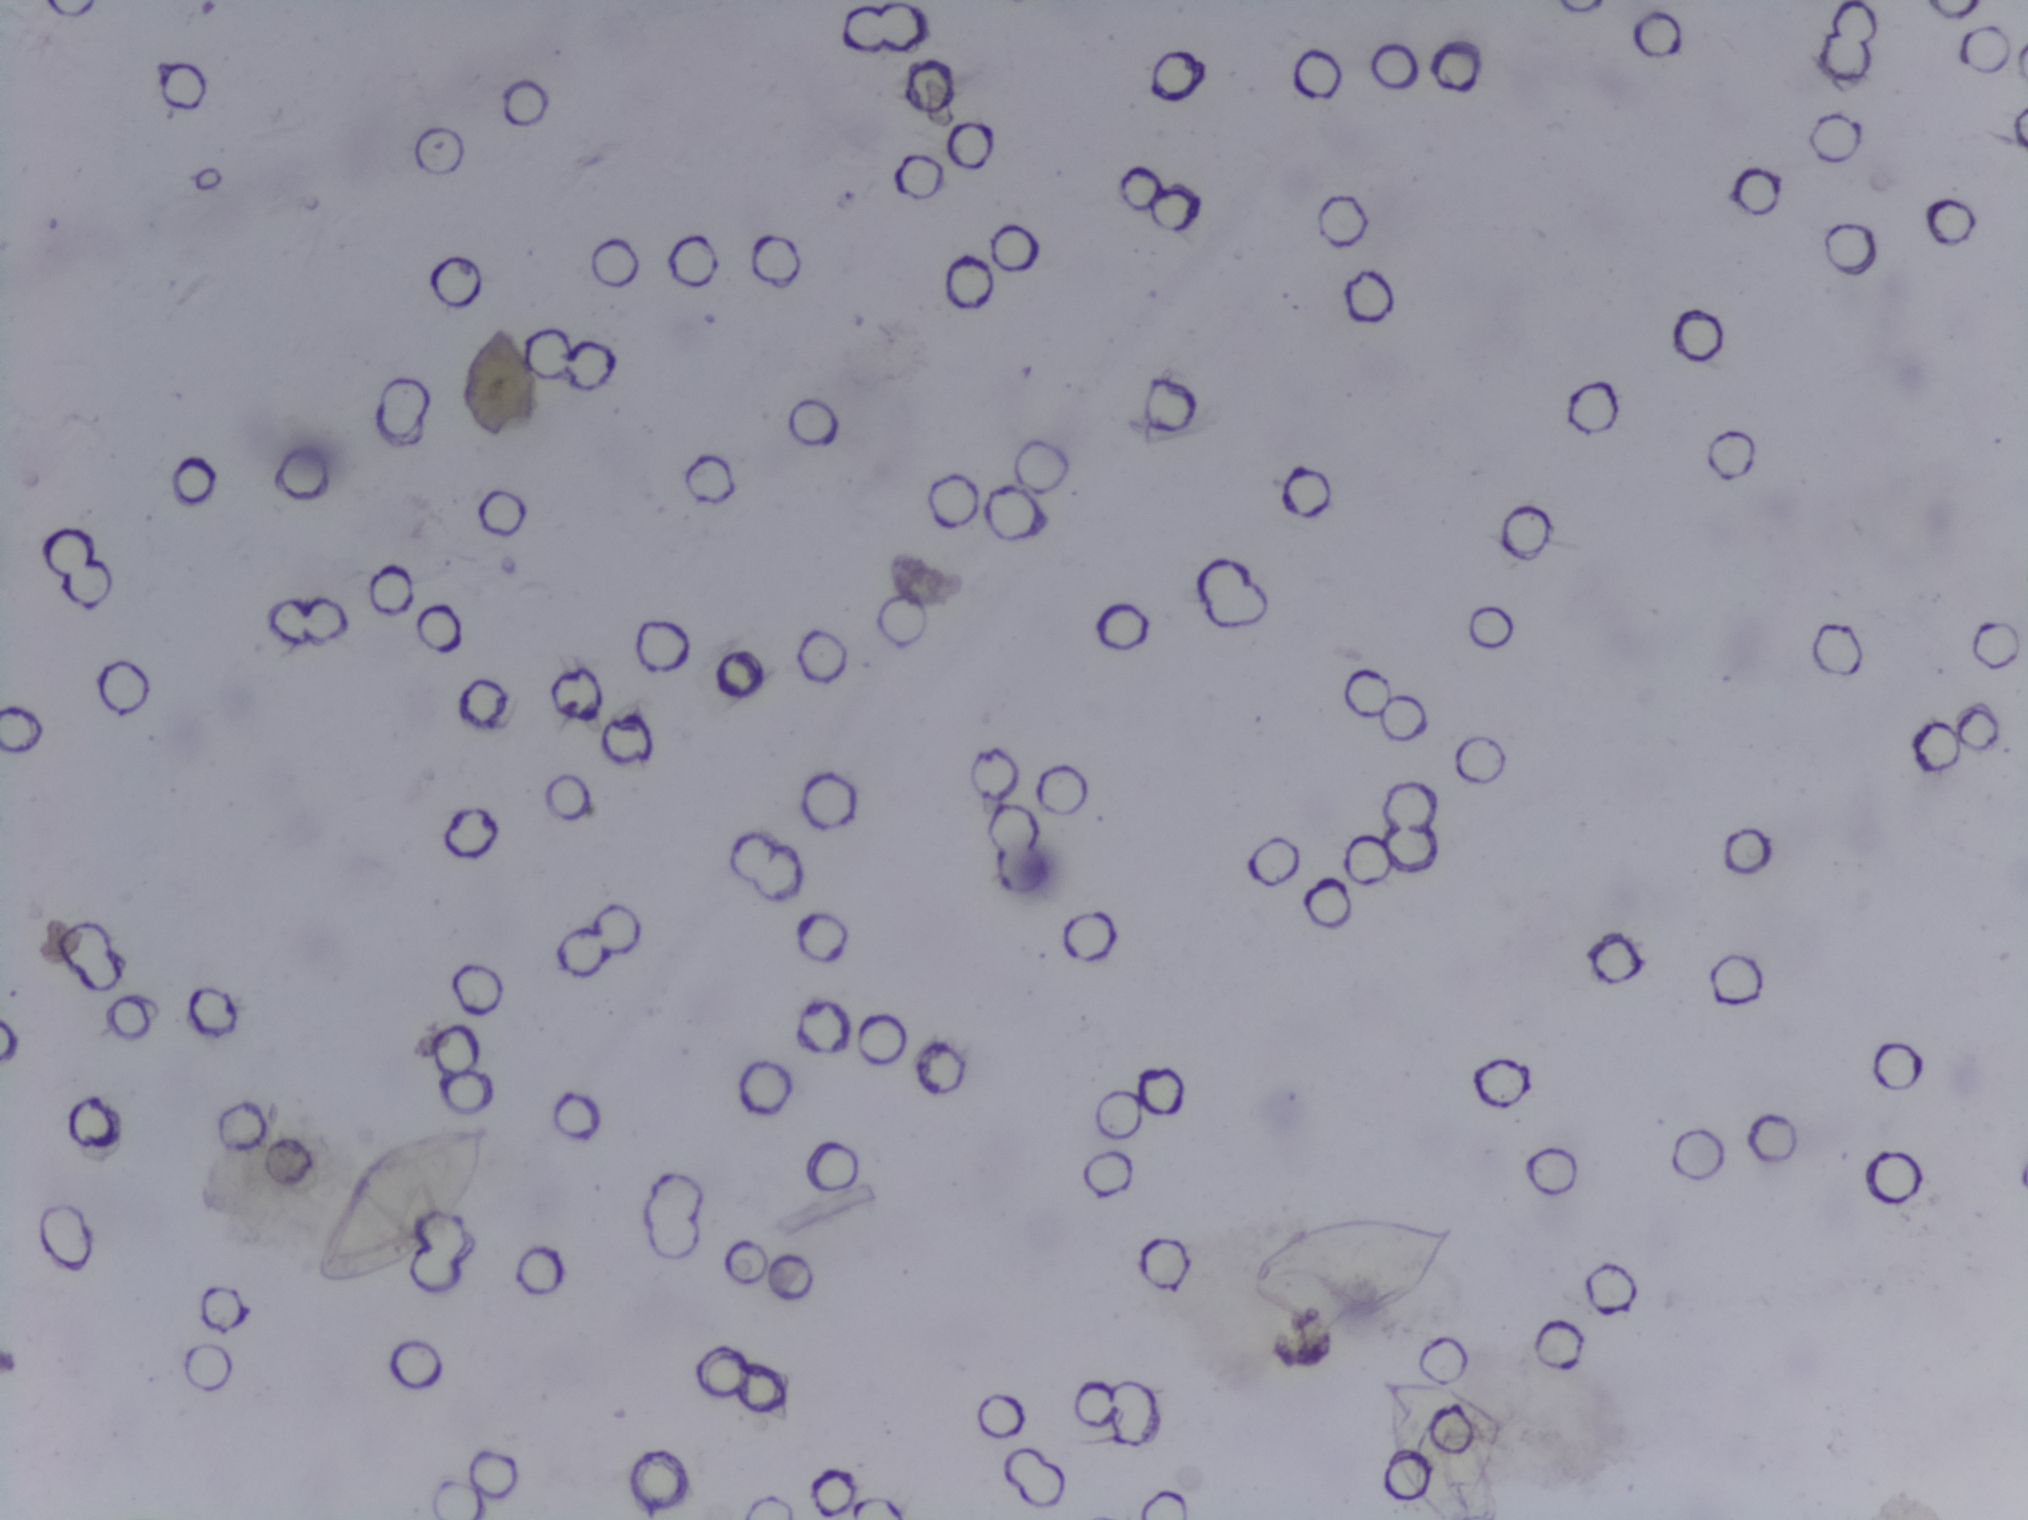
Photomicrograph of a urine filtration membrane, 4× objective. Field of view: about 1.5 mm wide and 1.1 mm high.
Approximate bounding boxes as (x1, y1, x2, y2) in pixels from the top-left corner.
Schistosoma eggs are outlined in three areas of this image, listed from left to right: (313, 1122, 493, 1285); (1246, 1214, 1456, 1330); (1377, 1374, 1506, 1519) (reaching the bottom edge of the frame). The marked pixels themselves, not the boxes around them, cover about 1.7% of the image. A single outlined area may contain several eggs.